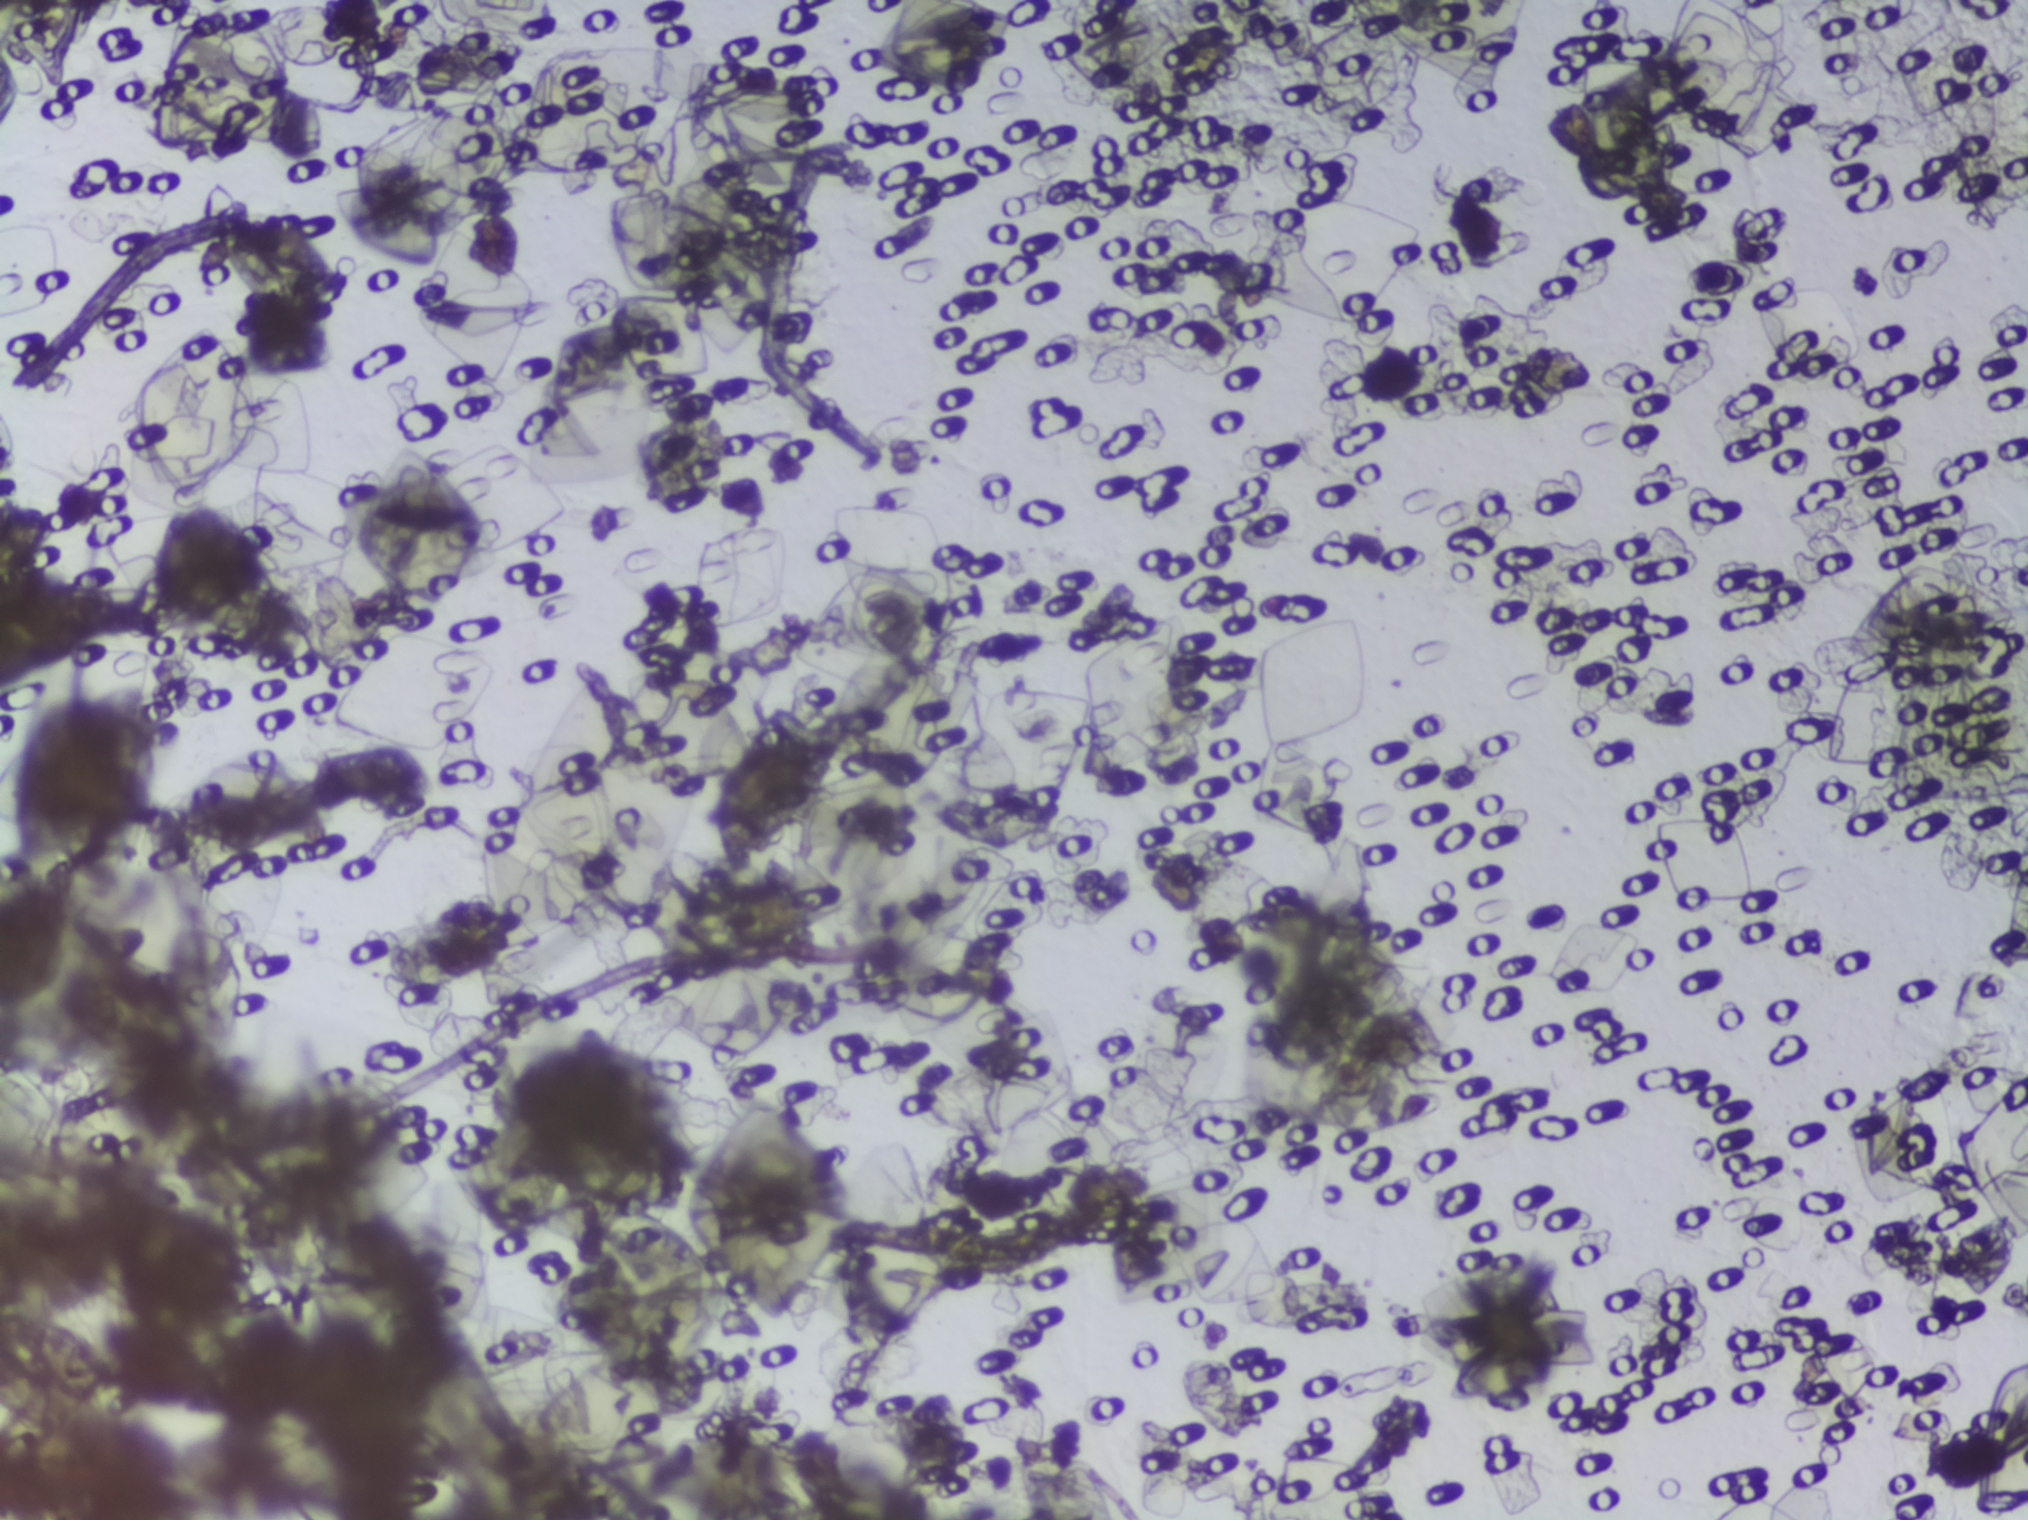
Microscope photograph (4× objective) of a membrane that a urine sample was filtered through.
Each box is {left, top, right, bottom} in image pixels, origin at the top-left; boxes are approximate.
The expert annotation outlines Schistosoma eggs at {216, 205, 348, 320}. About 0.3% of the image's pixels are marked (the marked pixels themselves, not the box around them). A single outlined area may contain several eggs.